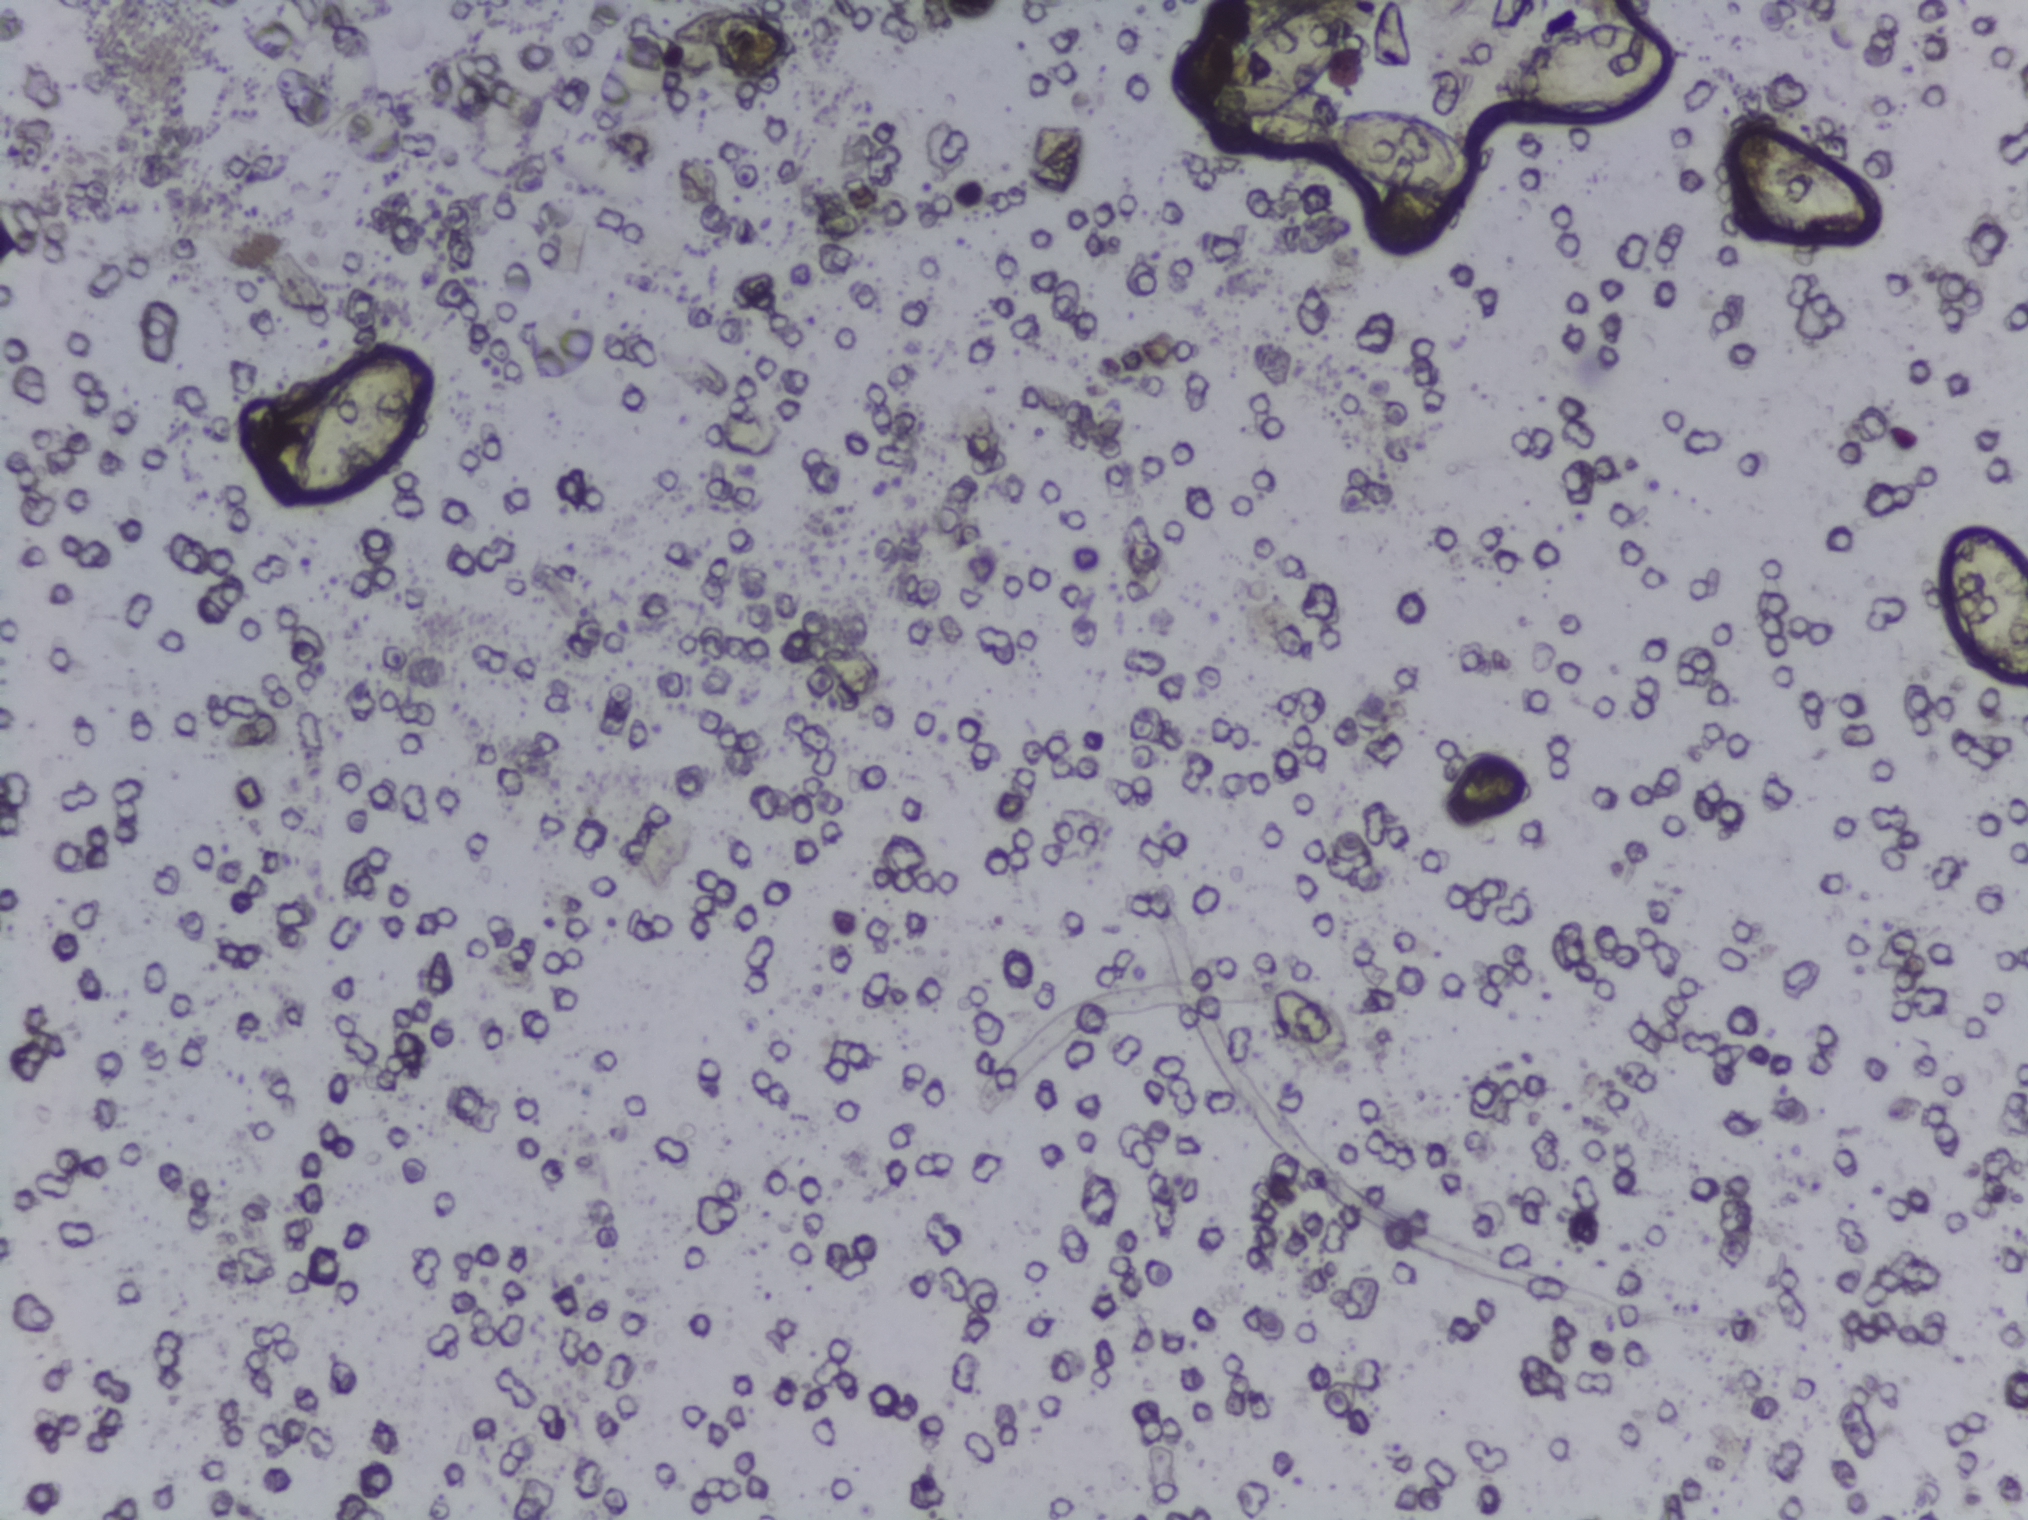
Photomicrograph of a urine filtration membrane, 4× objective. The field of view is about 1.5 mm × 1.1 mm.
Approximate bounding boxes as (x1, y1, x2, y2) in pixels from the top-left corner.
Schistosoma eggs are outlined in the expert annotation at (297, 345, 421, 508); (1212, 7, 1350, 122); (1313, 107, 1471, 199); (1505, 24, 1678, 122); (1950, 528, 2027, 684) (reaching the right edge of the frame). Eggs that touch can end up inside the same outlined area.